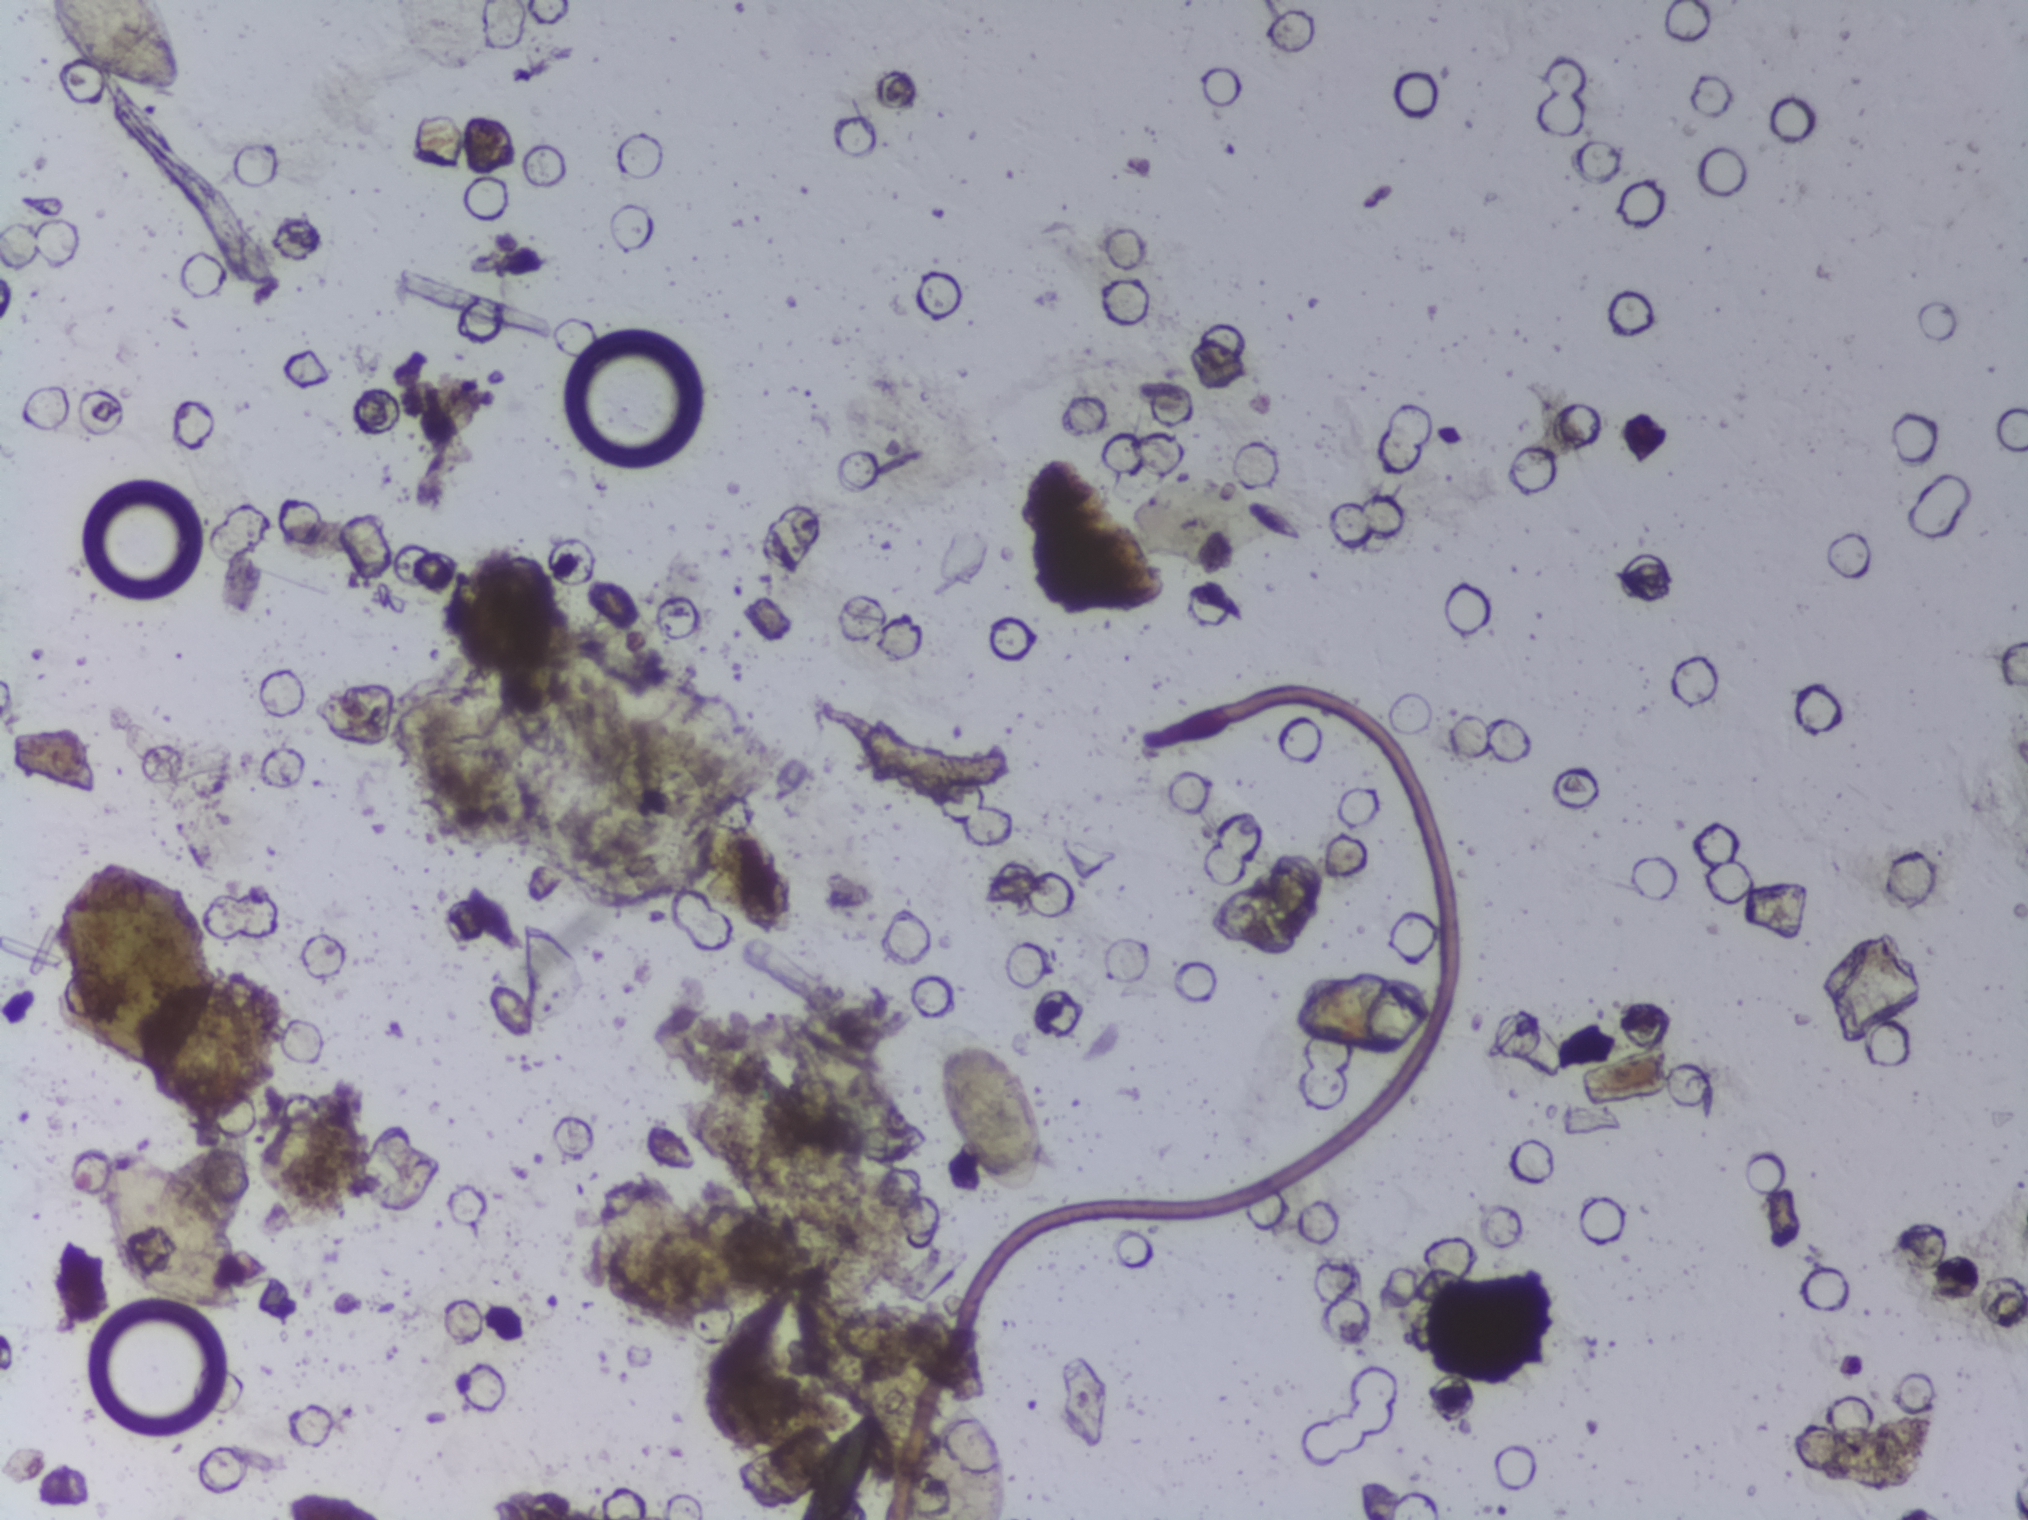
Urine filter membrane photographed through a 4× microscope objective. The image covers about 1.5 × 1.1 mm of the membrane.
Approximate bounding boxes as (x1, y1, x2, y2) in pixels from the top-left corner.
Four areas of this image are outlined as Schistosoma eggs, from left to right: (50, 0, 186, 105) (reaching the top edge of the frame); (96, 1121, 259, 1316); (890, 1387, 1012, 1519) (reaching the bottom edge of the frame); (931, 1035, 1062, 1204). The marked pixels themselves, not the boxes around them, cover about 2.0% of the image. Eggs that touch can end up inside the same outlined area. Any one outlined egg may, rarely, be S. mansoni rather than S. haematobium.